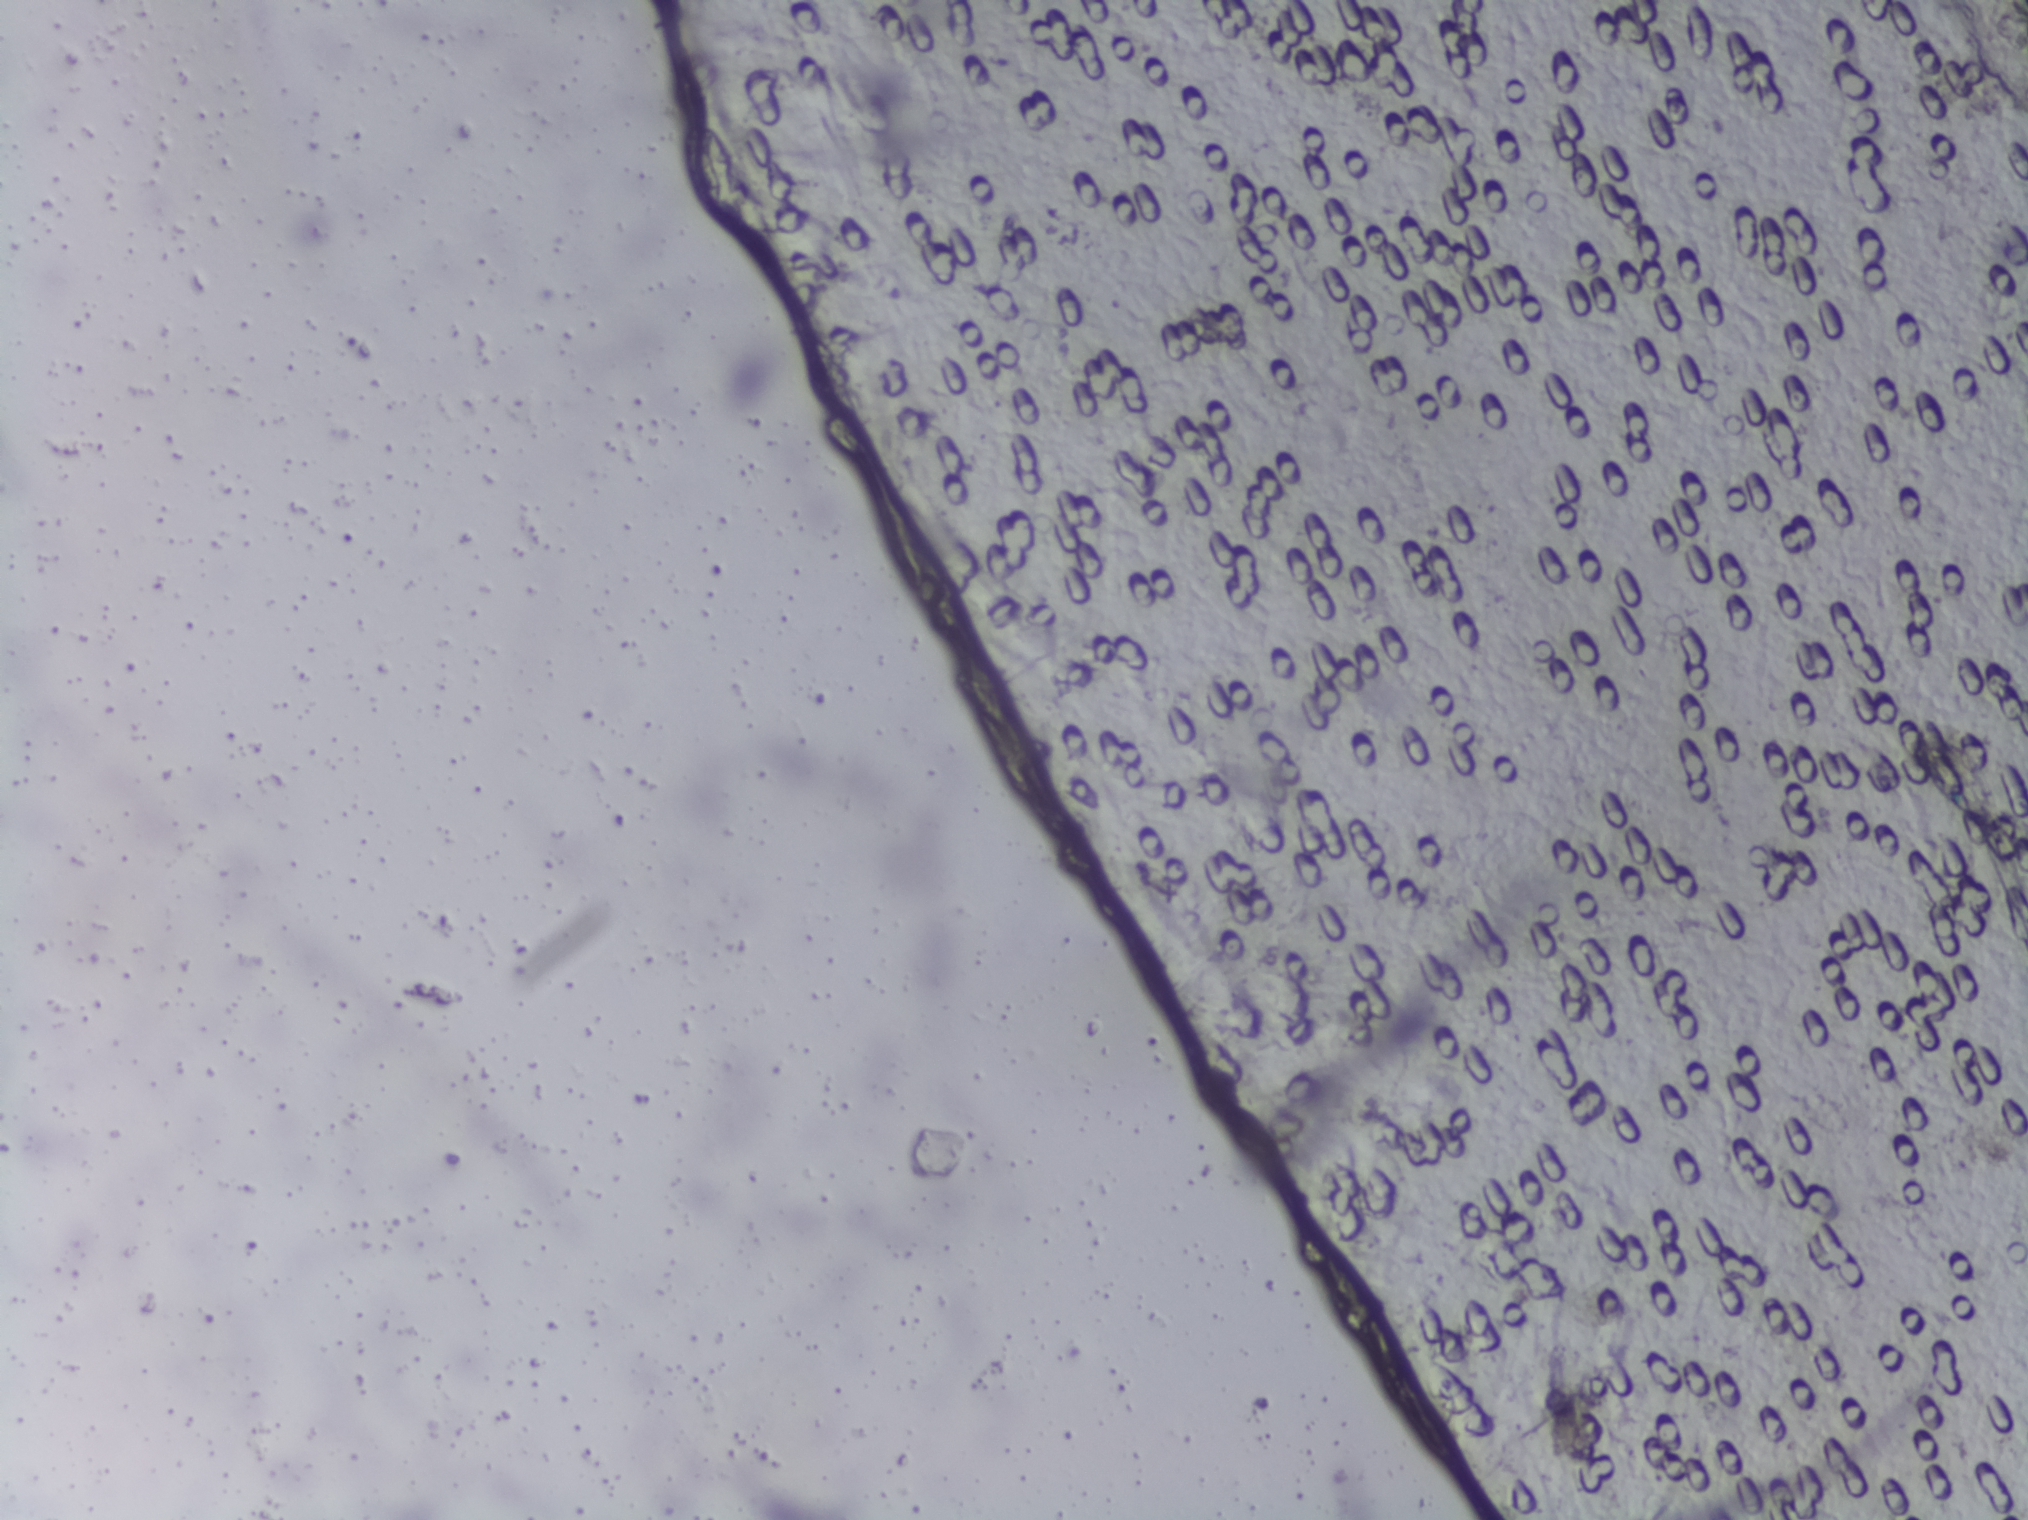
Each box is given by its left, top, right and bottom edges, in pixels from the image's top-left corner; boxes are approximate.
No area of this image was outlined as a Schistosoma egg.
Microscope photograph (4× objective) of a membrane that a urine sample was filtered through.